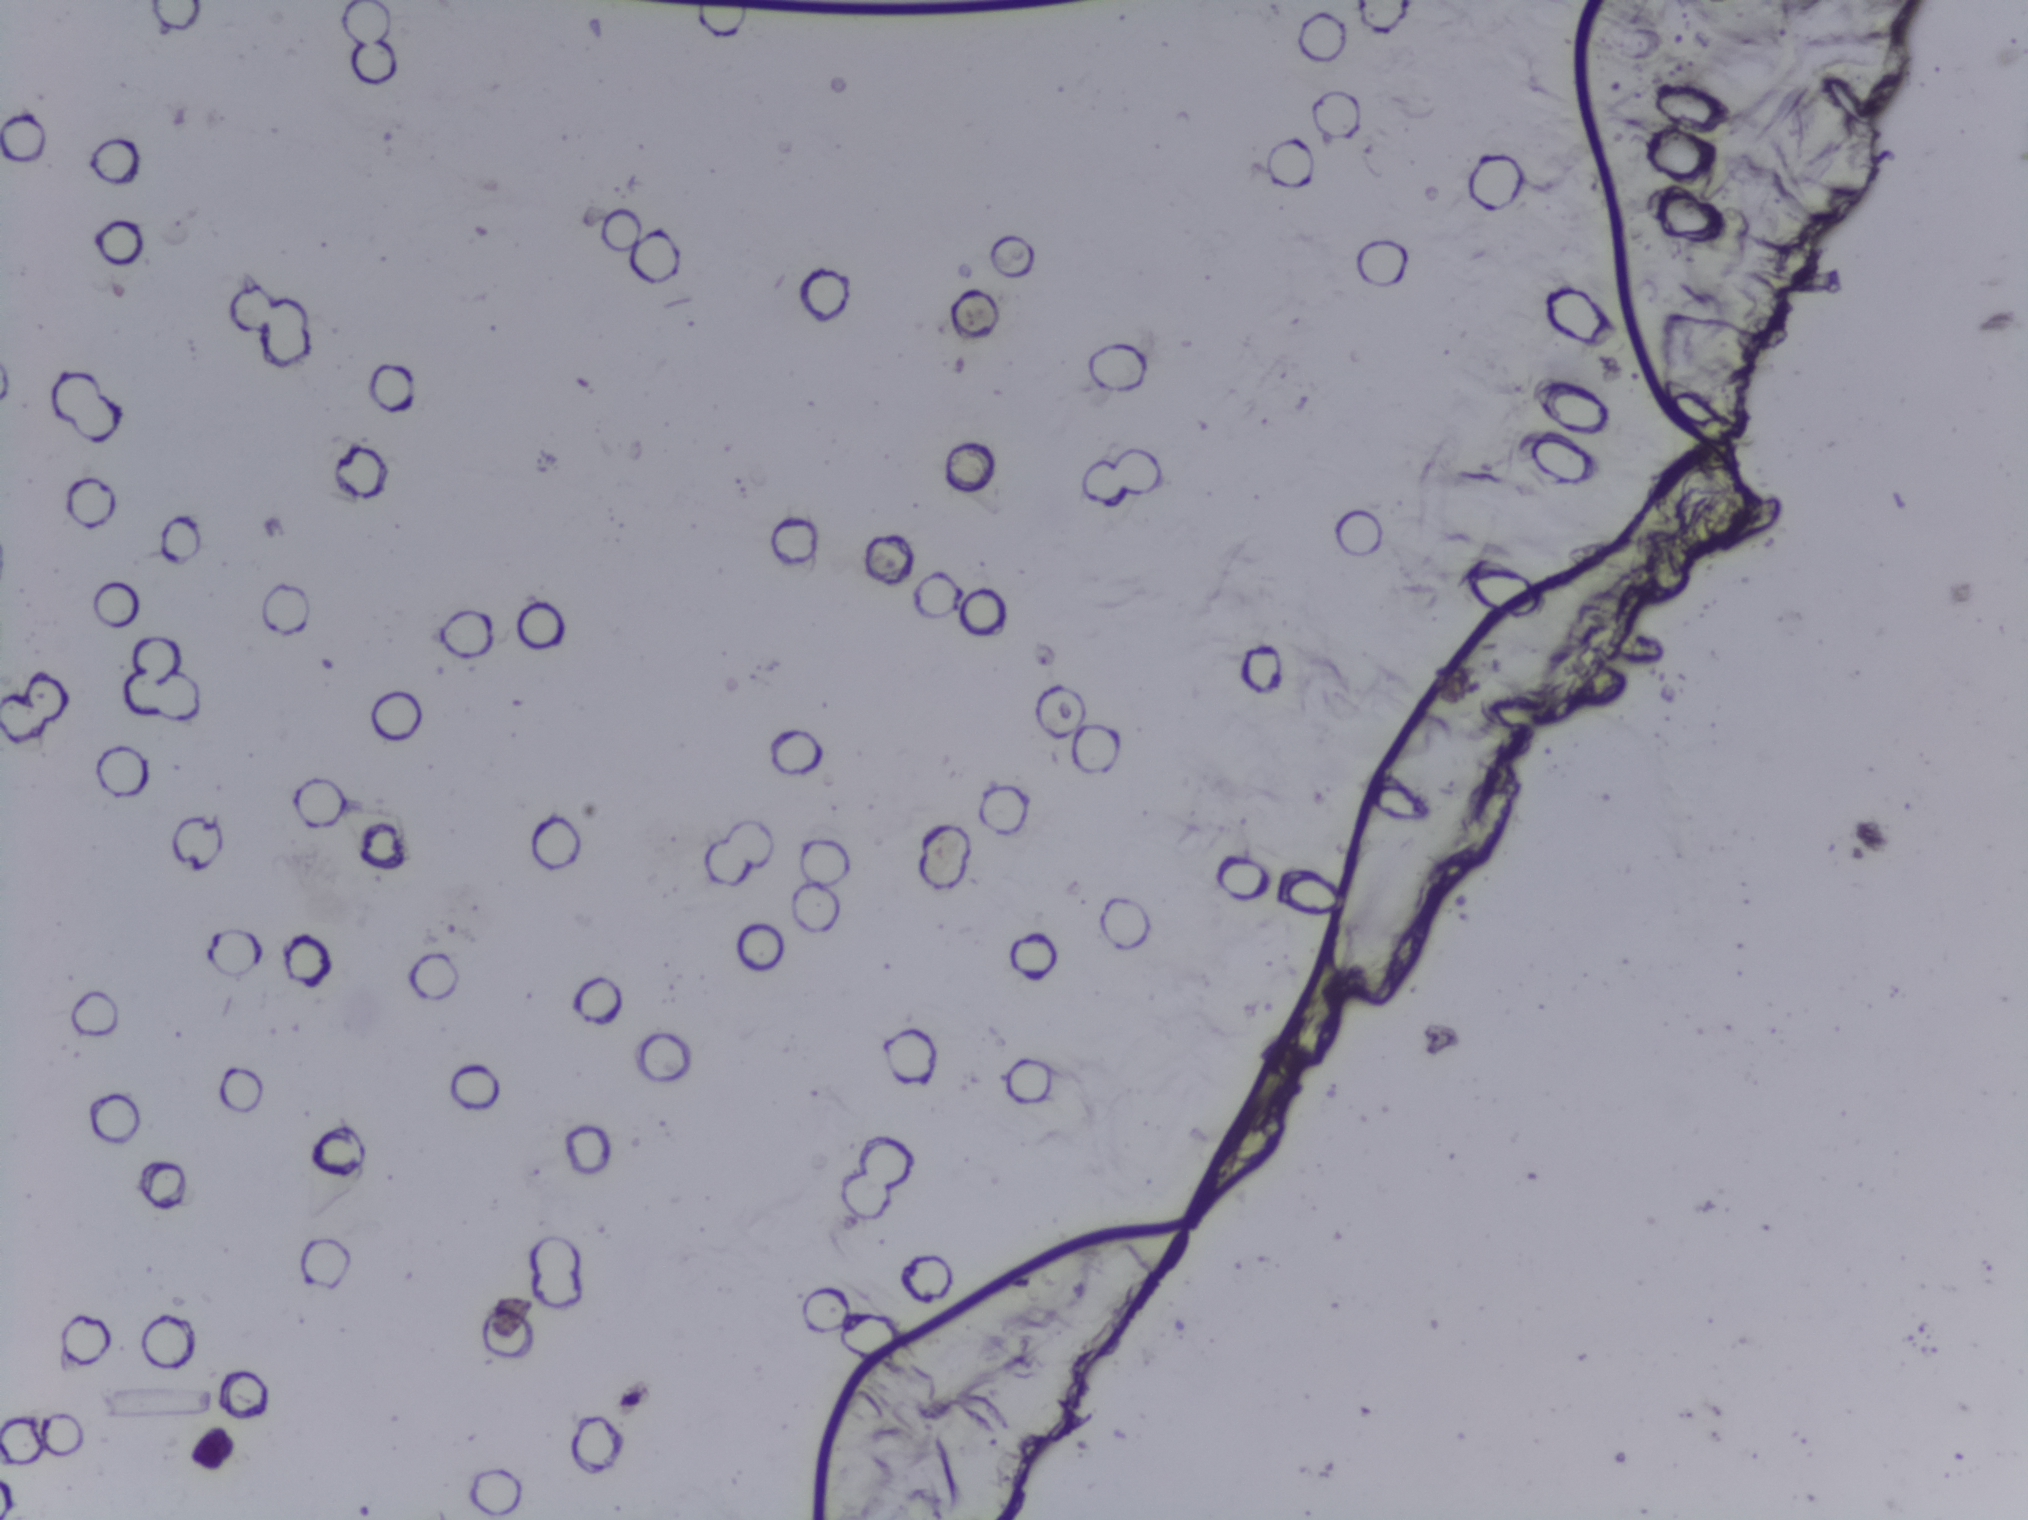
Urine filter membrane photographed through a 4× microscope objective. The field of view is about 1.5 mm × 1.1 mm.
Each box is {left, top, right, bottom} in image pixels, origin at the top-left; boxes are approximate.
The expert annotation outlines no Schistosoma egg in this image.